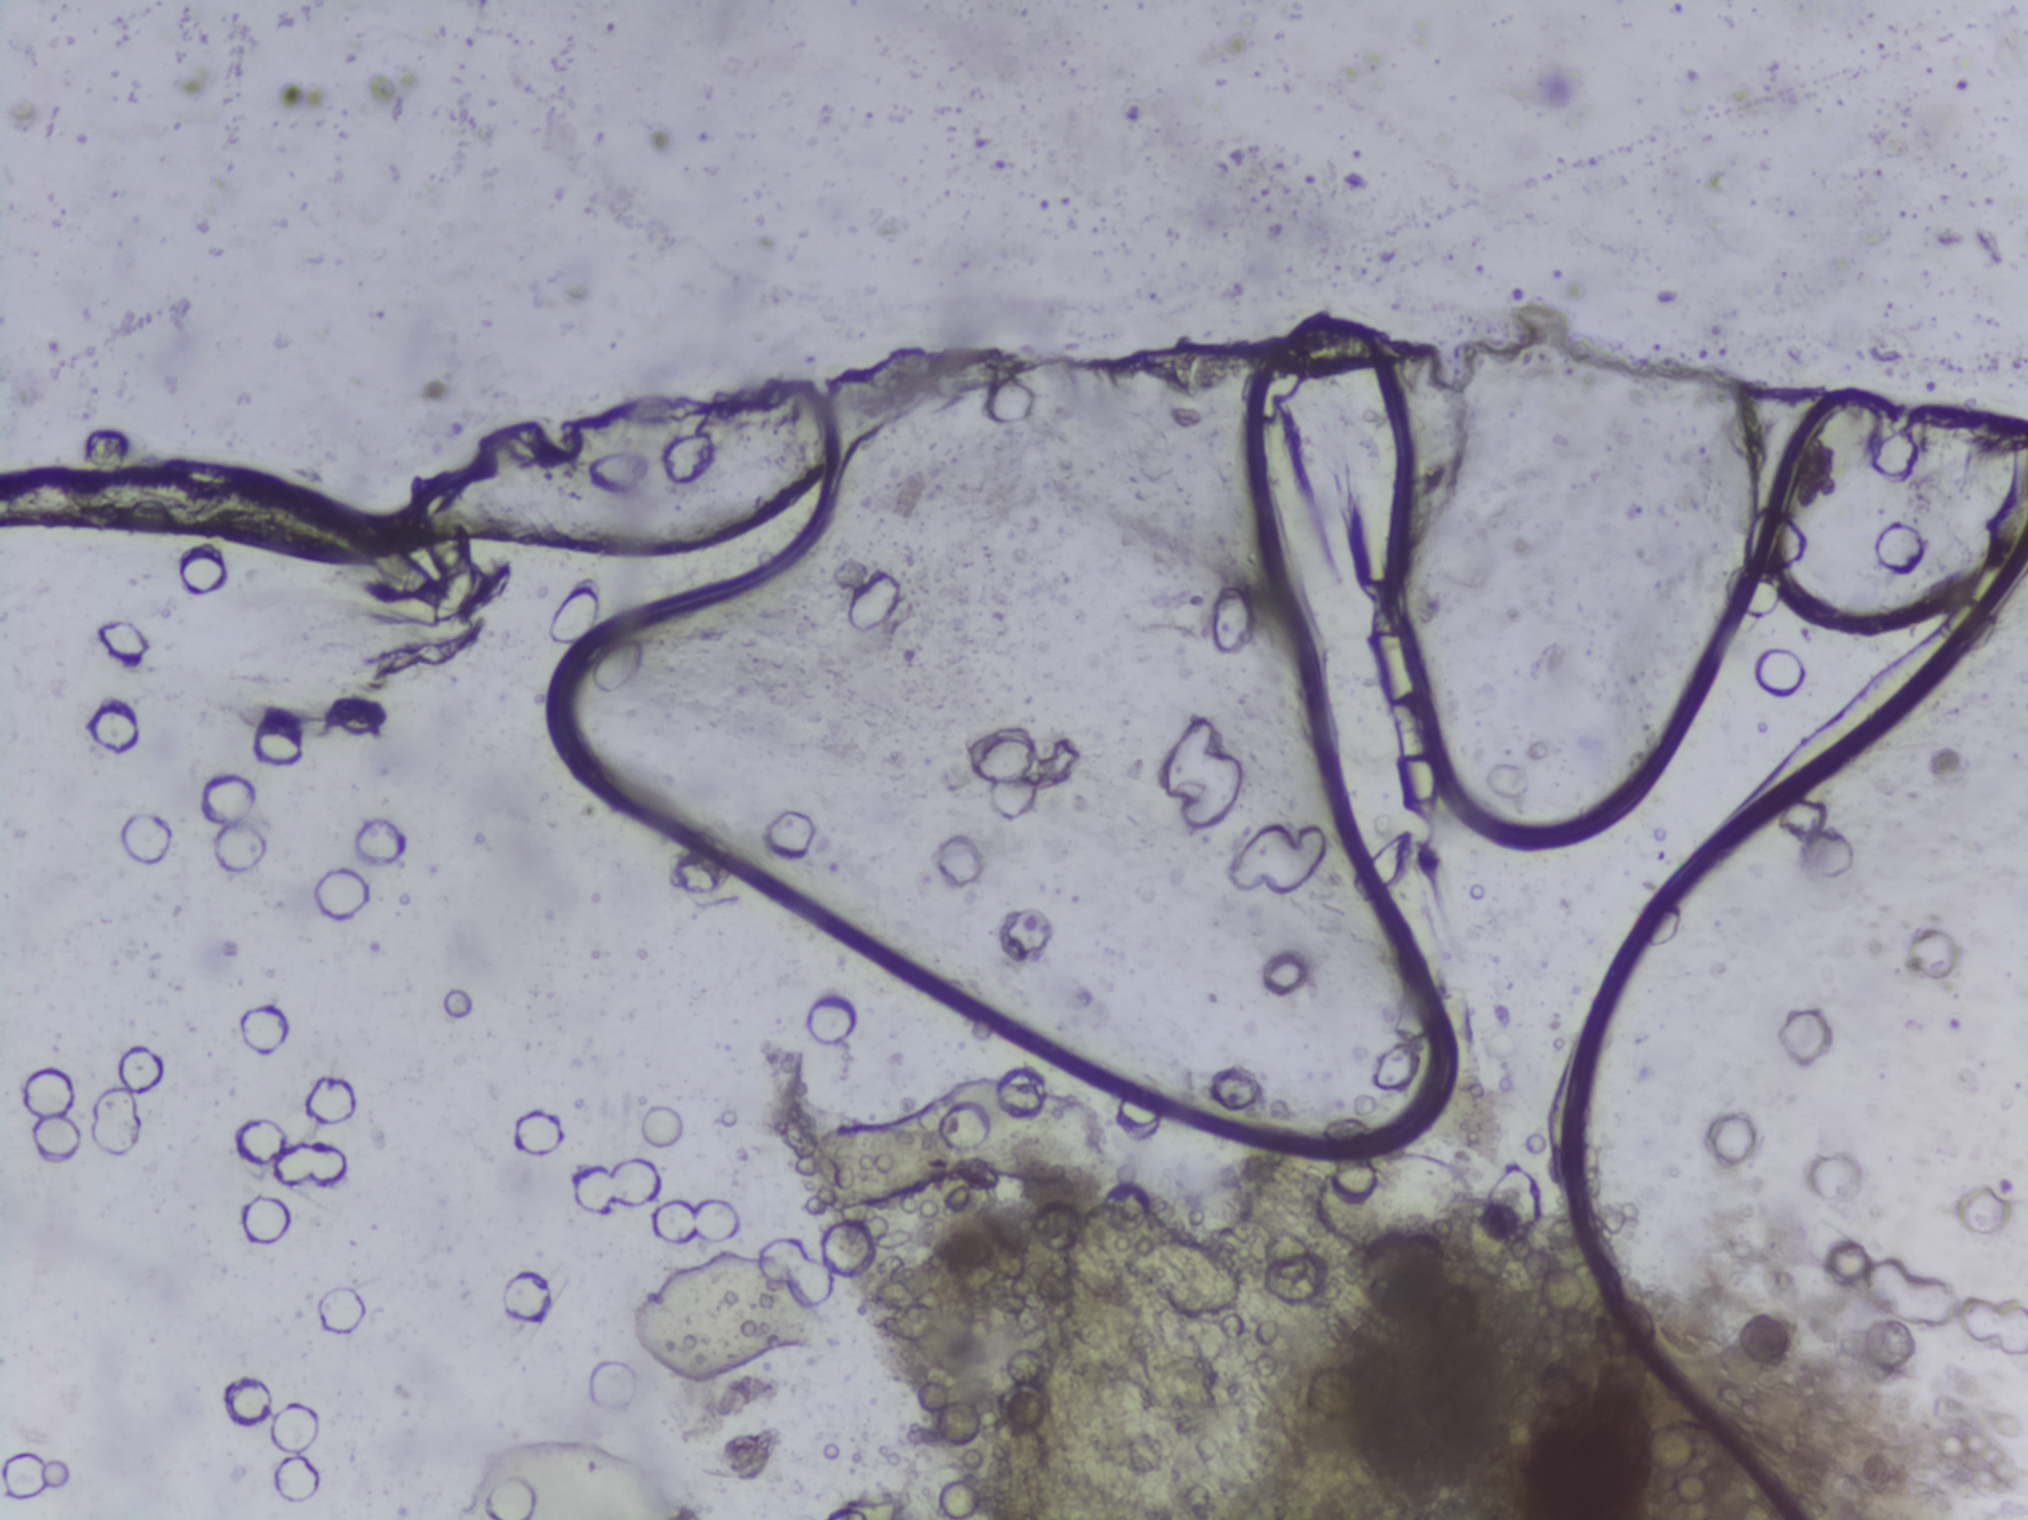
Photomicrograph of a urine filtration membrane, 4× objective.
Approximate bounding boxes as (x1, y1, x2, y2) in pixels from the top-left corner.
The expert annotation outlines no Schistosoma egg in this image.